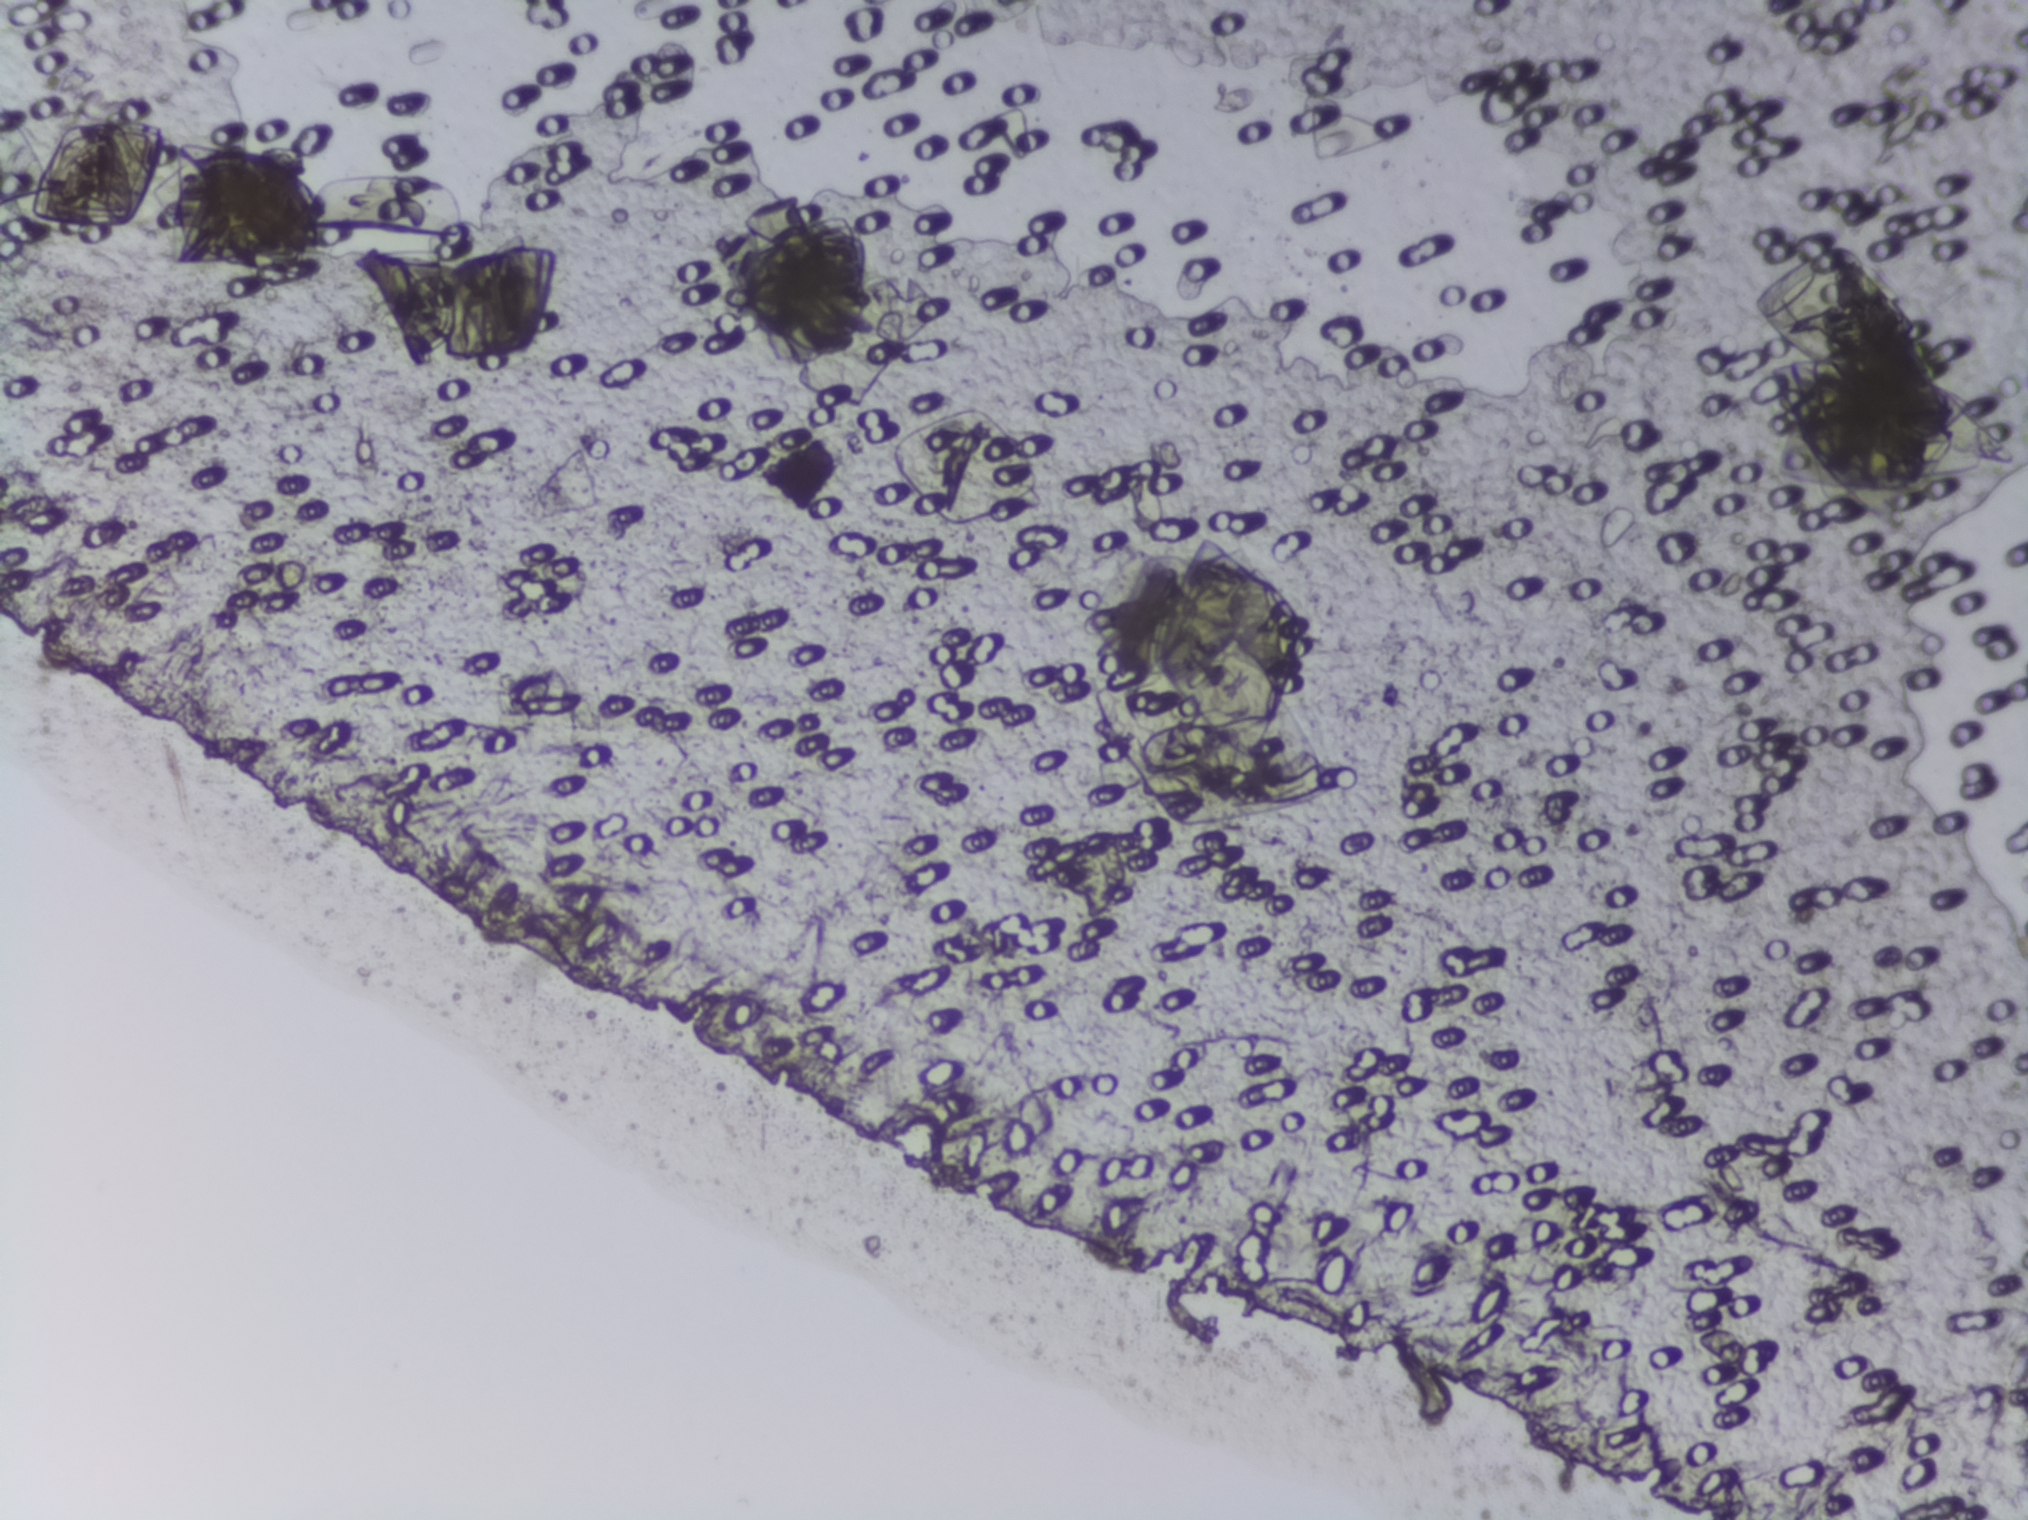
Urine filtration membrane under a 4× objective, photographed by an automated digital microscope.
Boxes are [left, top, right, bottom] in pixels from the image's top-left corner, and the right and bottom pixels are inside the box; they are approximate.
Schistosoma eggs: none outlined.